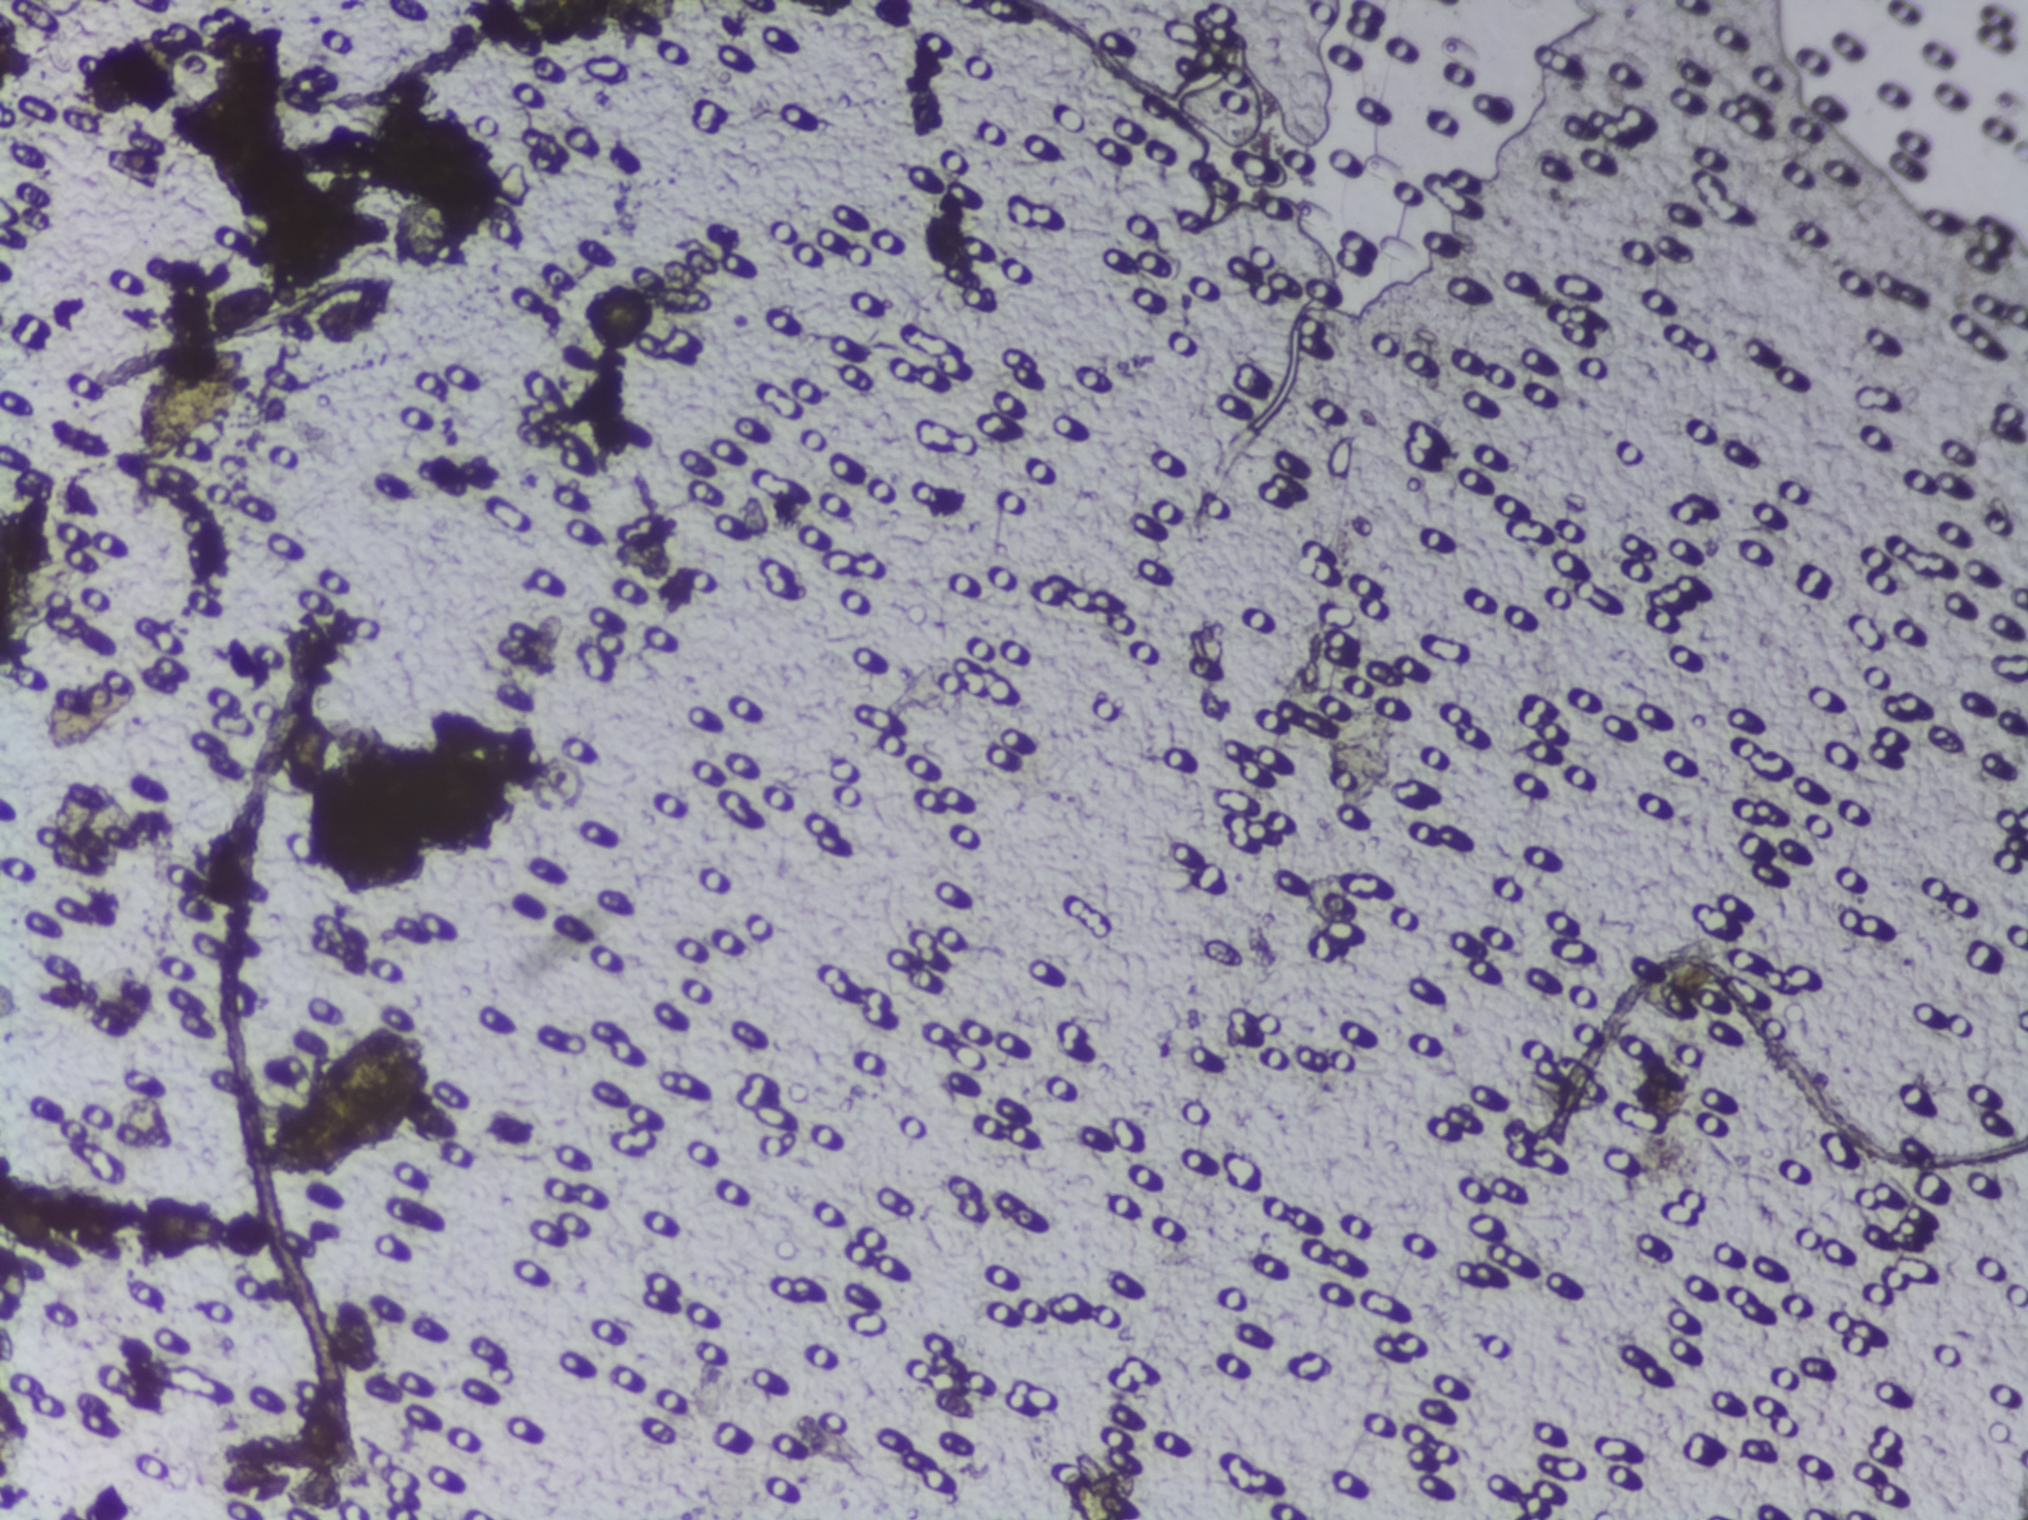
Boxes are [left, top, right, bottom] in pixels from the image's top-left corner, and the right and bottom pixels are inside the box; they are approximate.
Schistosoma eggs: none outlined.
Photograph from an automated digital microscope: urine filter membrane, 4× objective.